Urine filtration membrane under a 4× objective, photographed by an automated digital microscope.
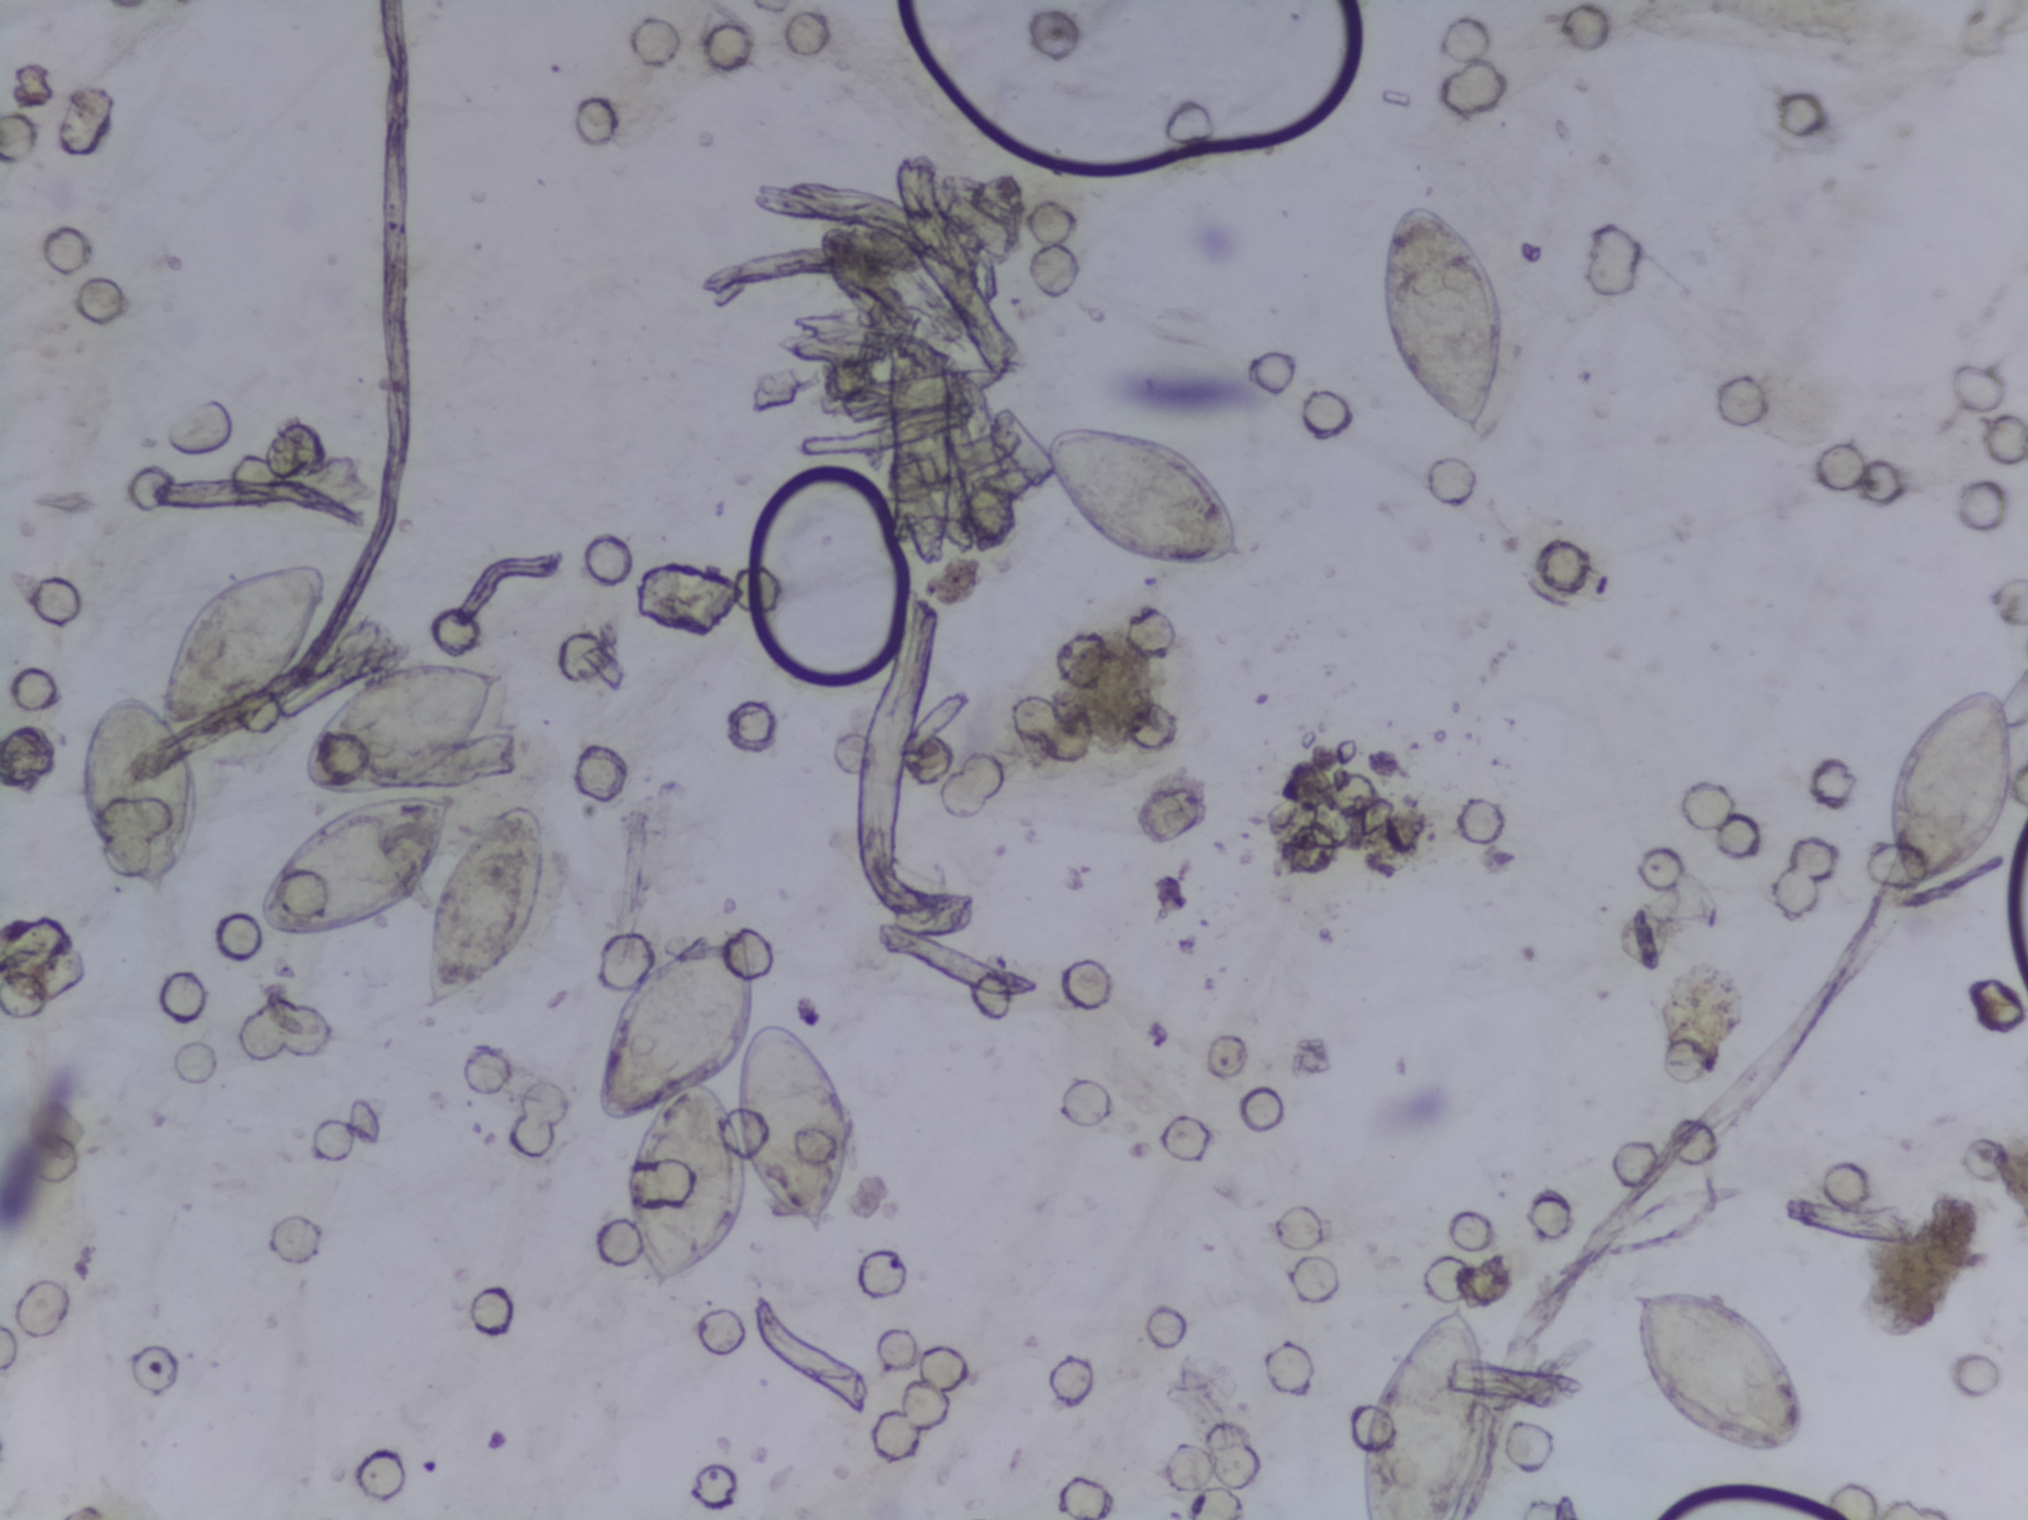
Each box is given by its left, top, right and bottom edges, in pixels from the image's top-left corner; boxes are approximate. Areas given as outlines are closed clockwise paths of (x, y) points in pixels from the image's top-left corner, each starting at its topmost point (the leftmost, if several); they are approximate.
The expert annotation outlines Schistosoma eggs in eight areas, left to right: outline (300, 560), (325, 560), (329, 566), (329, 609), (315, 653), (269, 705), (185, 730), (203, 776), (205, 821), (175, 872), (167, 906), (152, 906), (114, 879), (88, 844), (72, 799), (72, 759), (82, 725), (127, 686), (156, 692), (174, 619), (200, 588), (235, 572); outline (406, 656), (497, 664), (507, 676), (483, 747), (465, 771), (437, 787), (453, 792), (455, 803), (445, 858), (460, 837), (515, 795), (529, 794), (545, 809), (551, 839), (551, 899), (531, 947), (451, 1016), (433, 1022), (420, 1016), (418, 953), (439, 870), (411, 909), (380, 926), (268, 934), (254, 911), (255, 875), (272, 849), (316, 815), (355, 800), (300, 789), (296, 741), (303, 729), (360, 669) (a cluster of eggs); outline (739, 925), (760, 968), (763, 1016), (783, 1015), (808, 1031), (842, 1073), (855, 1144), (853, 1177), (838, 1217), (815, 1245), (758, 1185), (753, 1216), (715, 1265), (649, 1302), (632, 1264), (621, 1185), (622, 1161), (643, 1120), (594, 1121), (592, 1041), (642, 961), (671, 941) (a cluster of eggs); box (left=1046, top=422, right=1249, bottom=569); box (left=1355, top=1297, right=1502, bottom=1519) (reaching the bottom edge of the frame); box (left=1375, top=195, right=1510, bottom=446); box (left=1618, top=1289, right=1807, bottom=1459); box (left=1879, top=682, right=2022, bottom=906). Eggs that touch can end up inside the same outlined area.